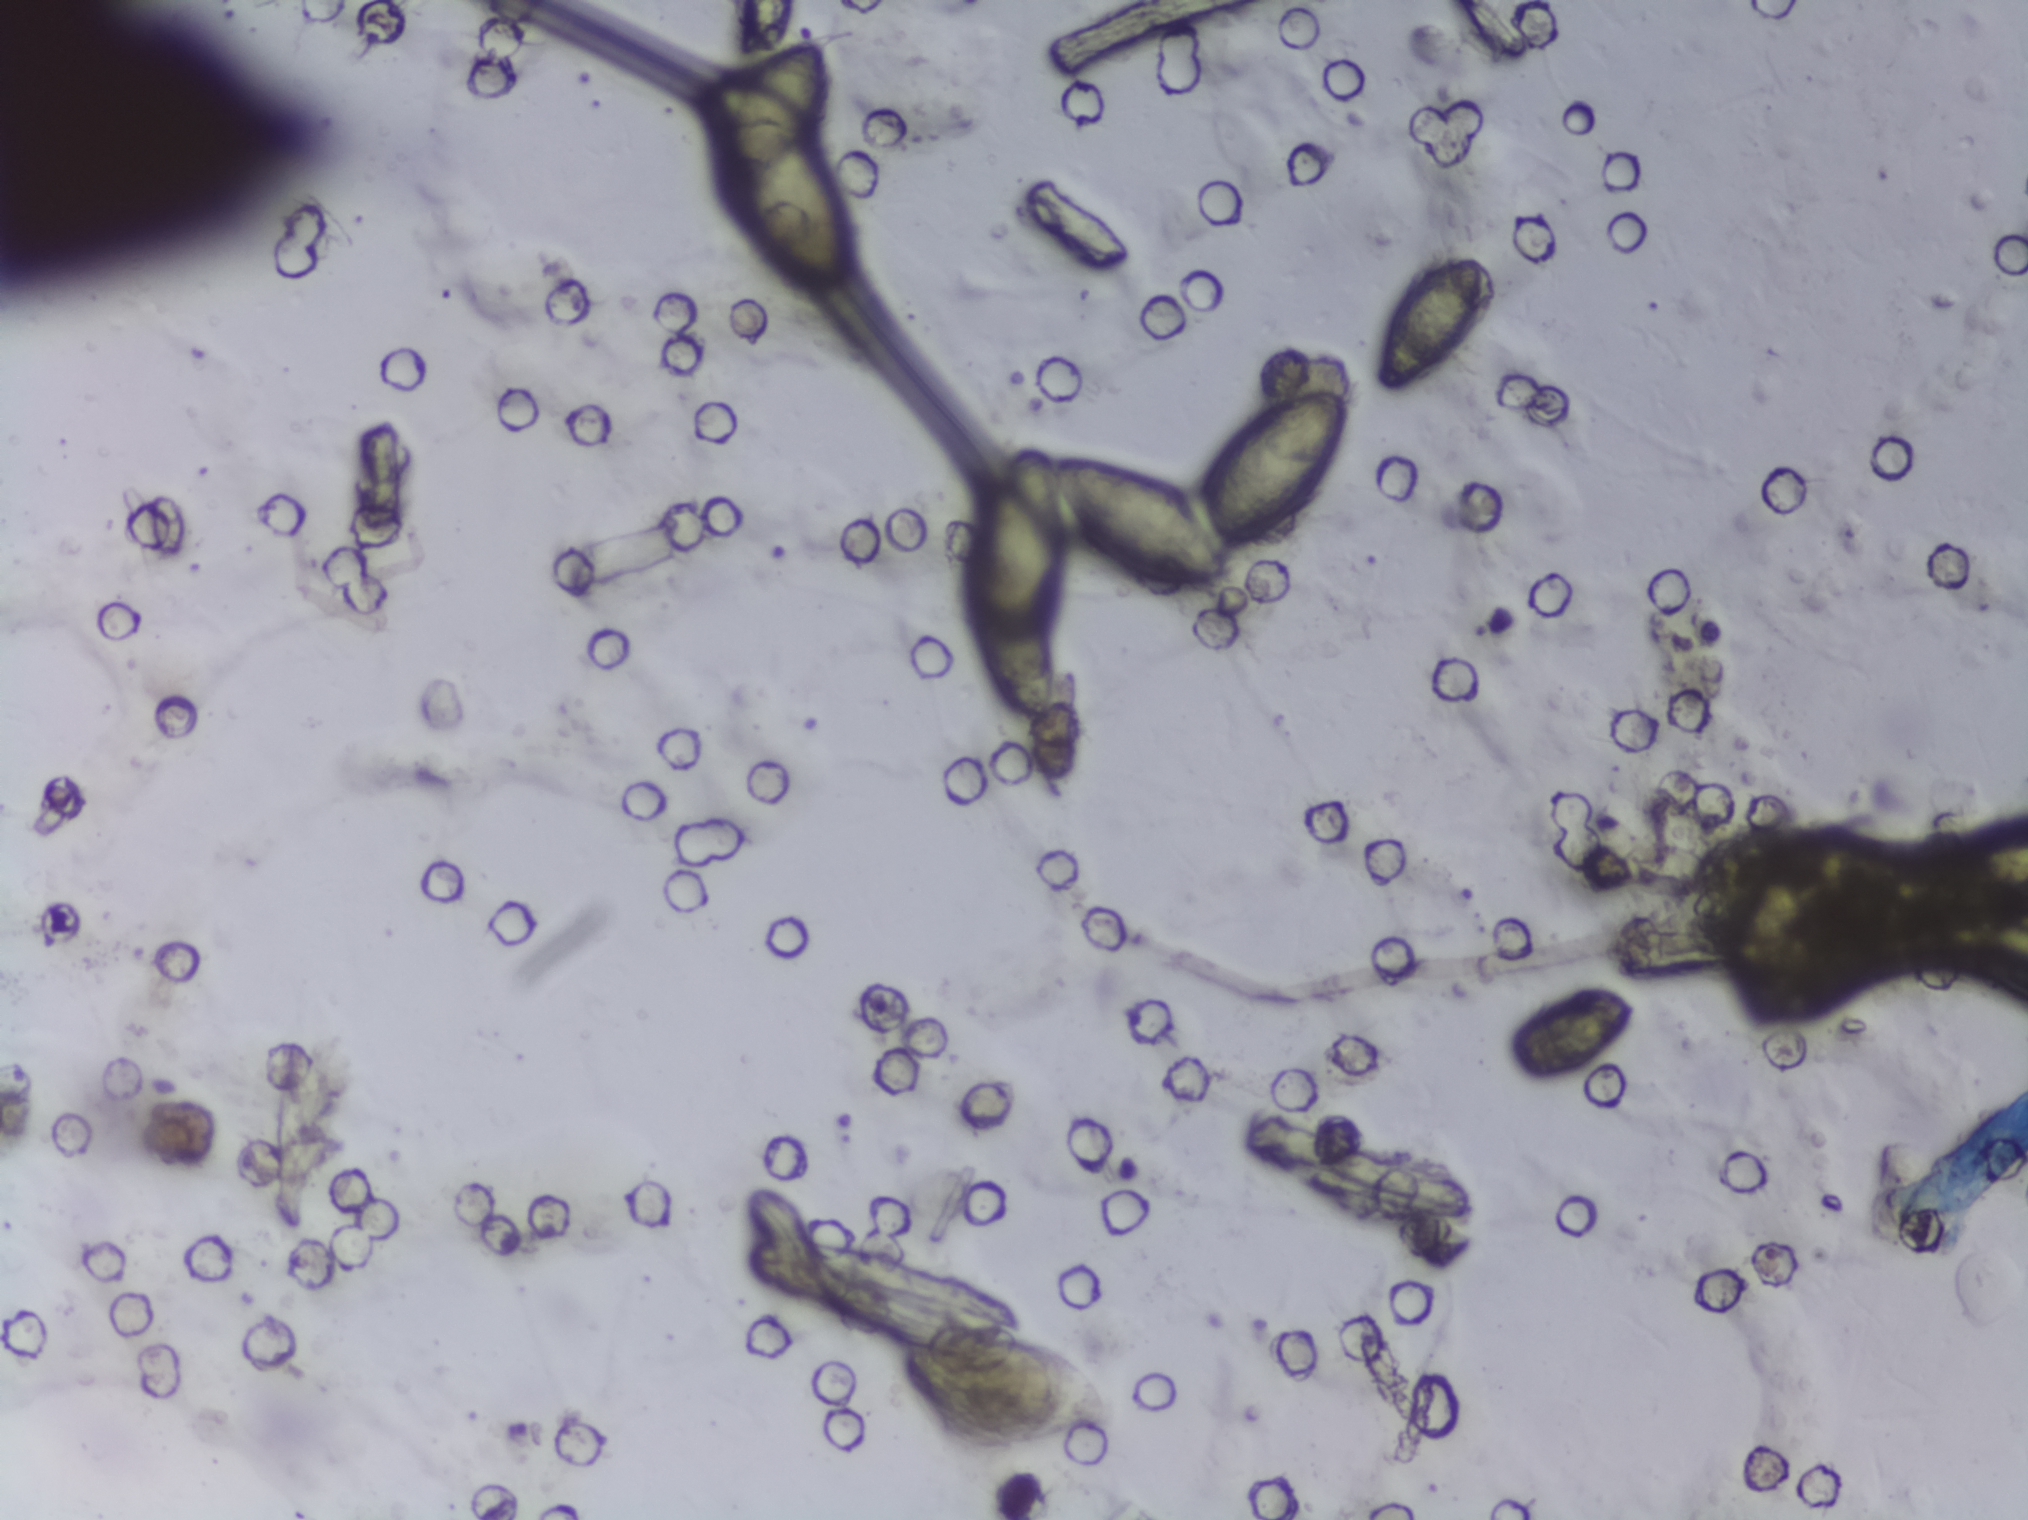
Microscope photograph (4× objective) of a membrane that a urine sample was filtered through.
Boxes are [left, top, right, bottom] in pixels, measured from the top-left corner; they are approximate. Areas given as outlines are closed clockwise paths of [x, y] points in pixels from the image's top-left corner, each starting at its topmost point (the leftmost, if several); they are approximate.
Schistosoma egg areas, outlined: box [717, 38, 842, 284]; outline [1325, 392], [1341, 392], [1345, 423], [1334, 469], [1316, 504], [1272, 539], [1245, 549], [1225, 546], [1226, 569], [1215, 581], [1175, 585], [1138, 575], [1096, 545], [1072, 514], [1060, 597], [1048, 622], [1058, 665], [1053, 711], [1034, 718], [1005, 702], [976, 644], [972, 551], [988, 552], [987, 491], [1013, 446], [1022, 440], [1057, 458], [1111, 455], [1130, 461], [1175, 481], [1200, 510], [1210, 467], [1236, 421], [1280, 399] (a cluster of eggs); box [1374, 258, 1484, 399]. Eggs that touch can end up inside the same outlined area.